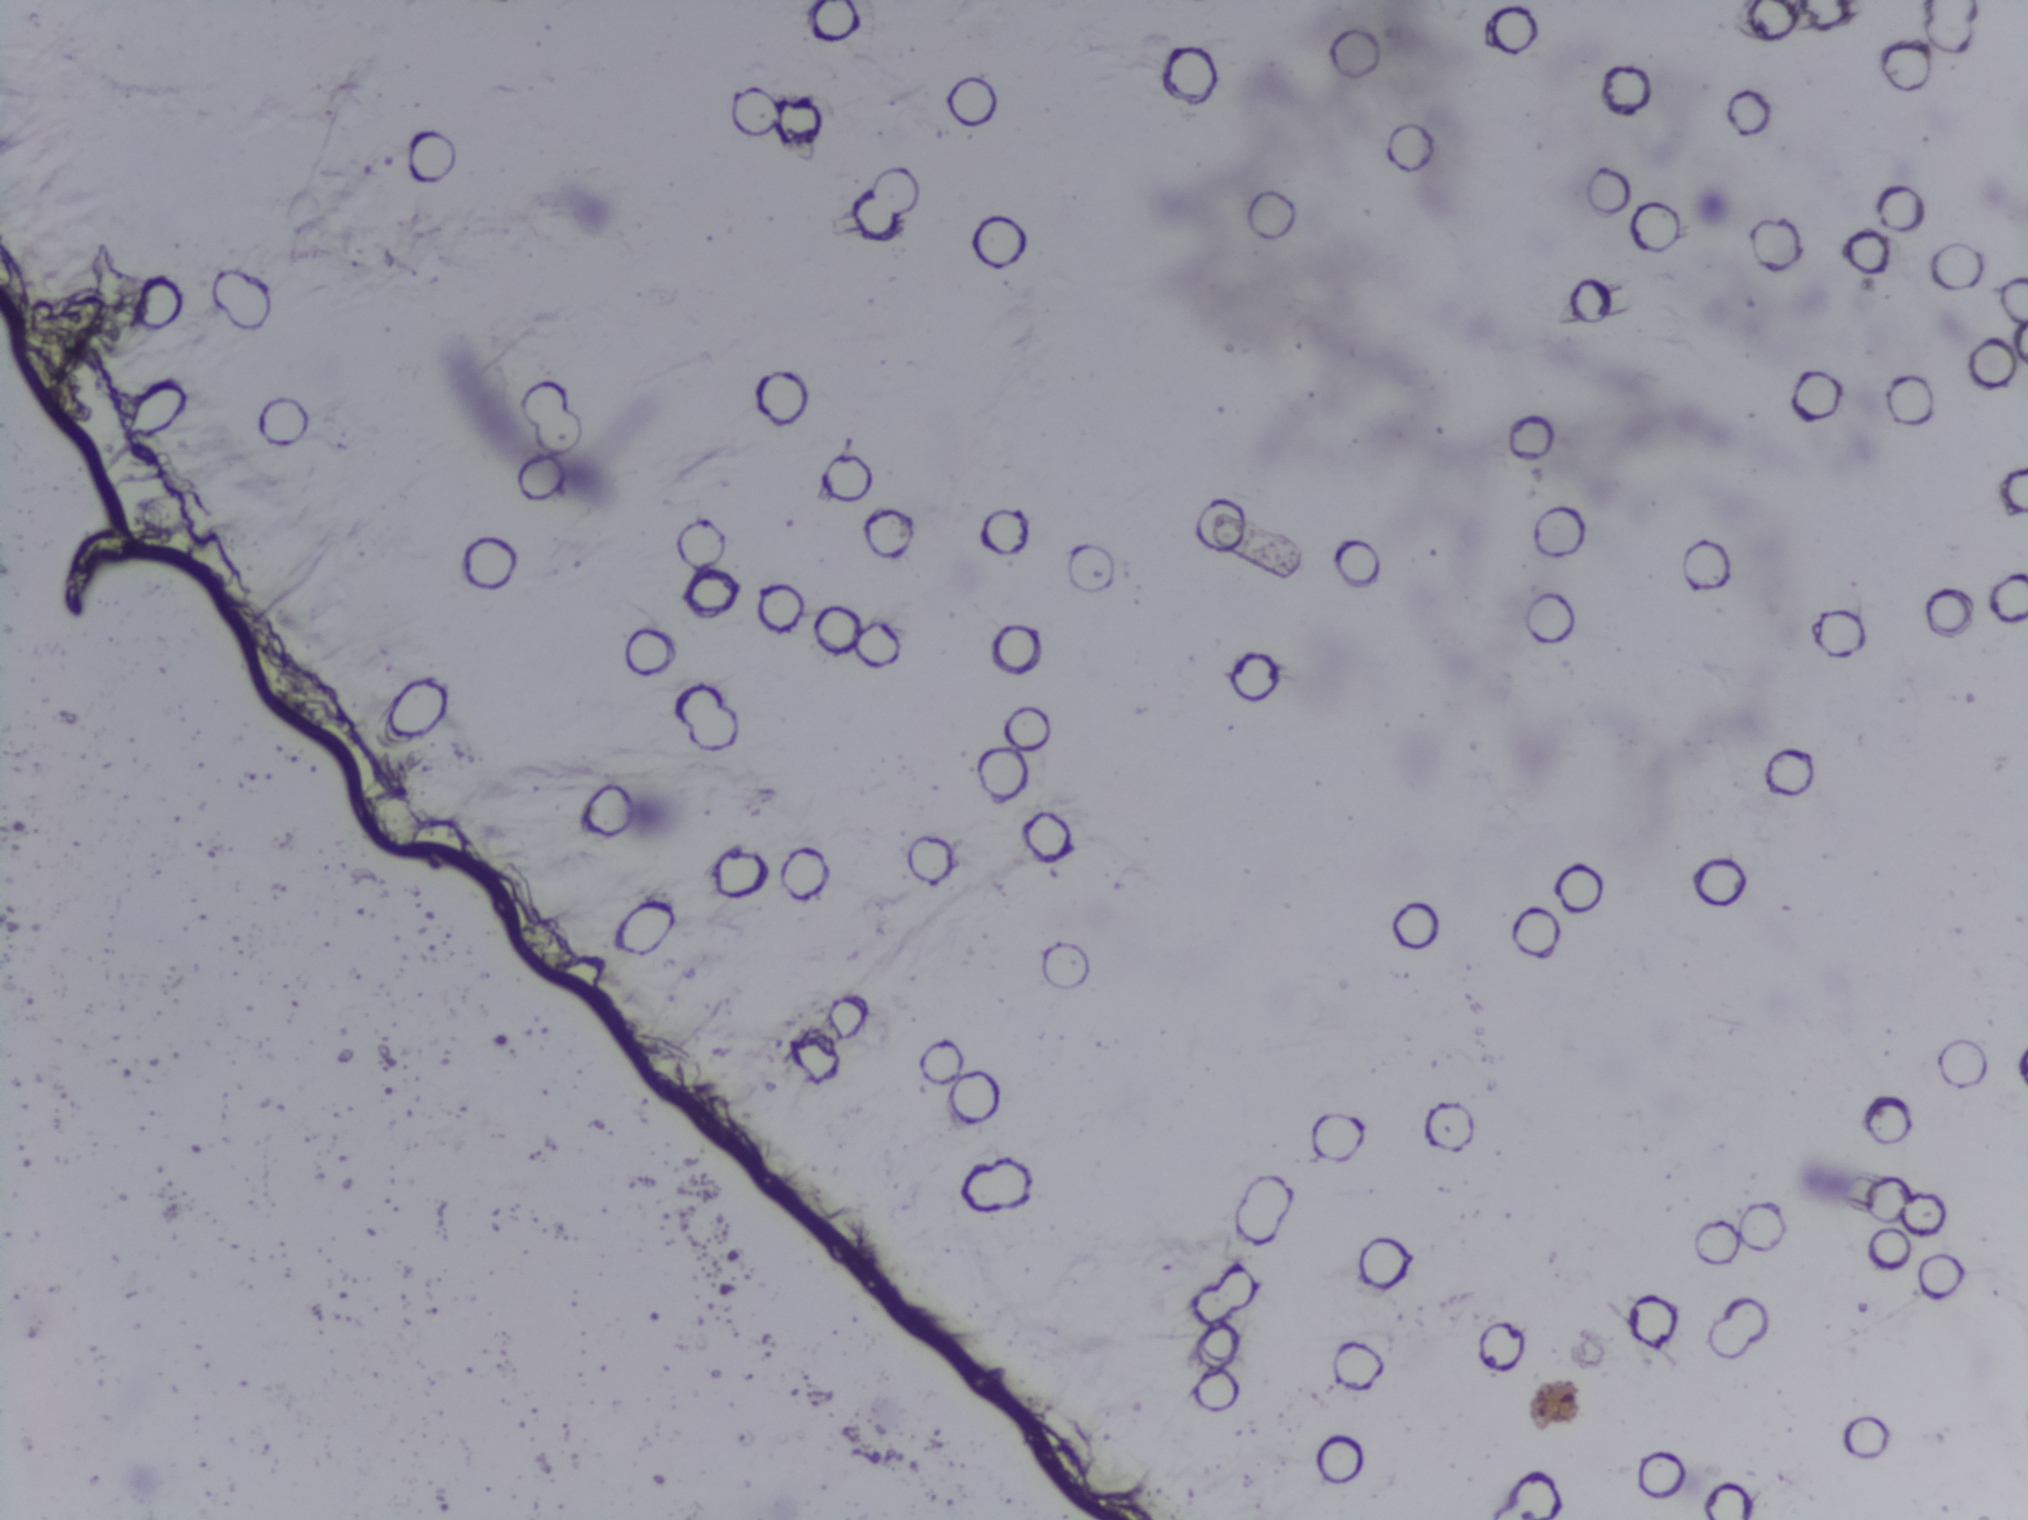
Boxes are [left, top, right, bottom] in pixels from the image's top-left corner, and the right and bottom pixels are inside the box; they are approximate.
The expert annotation outlines no Schistosoma egg in this image.
Microscope photograph (4× objective) of a membrane that a urine sample was filtered through.